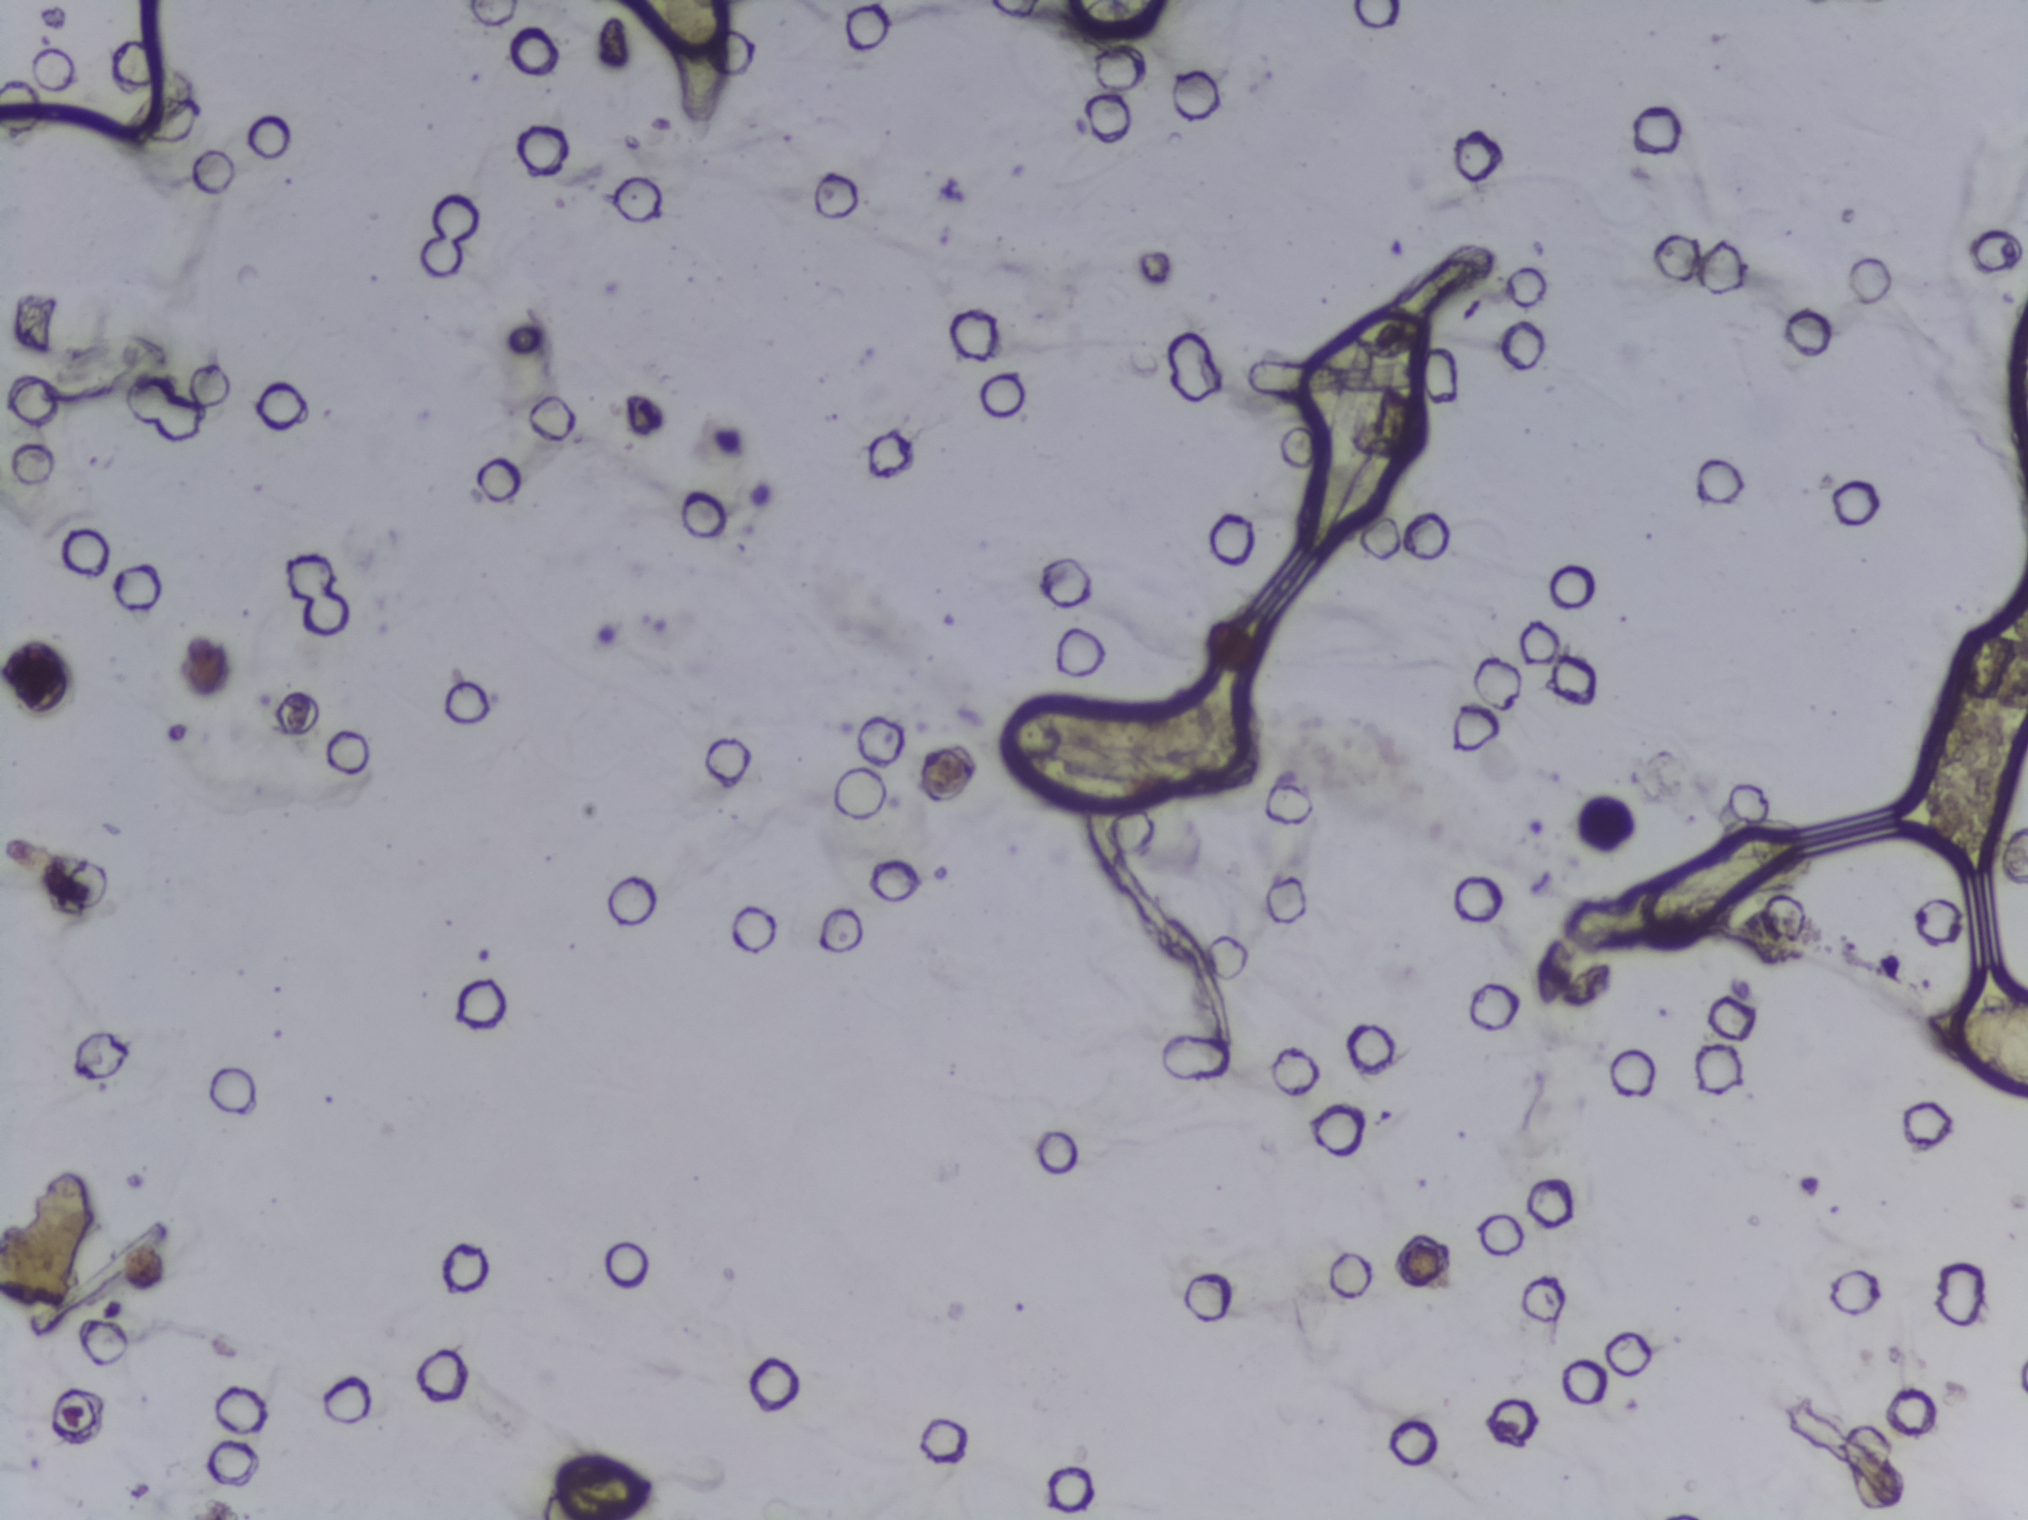
Urine filter membrane photographed through a 4× microscope objective.
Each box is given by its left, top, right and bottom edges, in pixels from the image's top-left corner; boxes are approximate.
Areas outlined as Schistosoma eggs: (left=1916, top=993, right=2027, bottom=1102) (reaching the right edge of the frame). An outlined area can hold more than one egg.